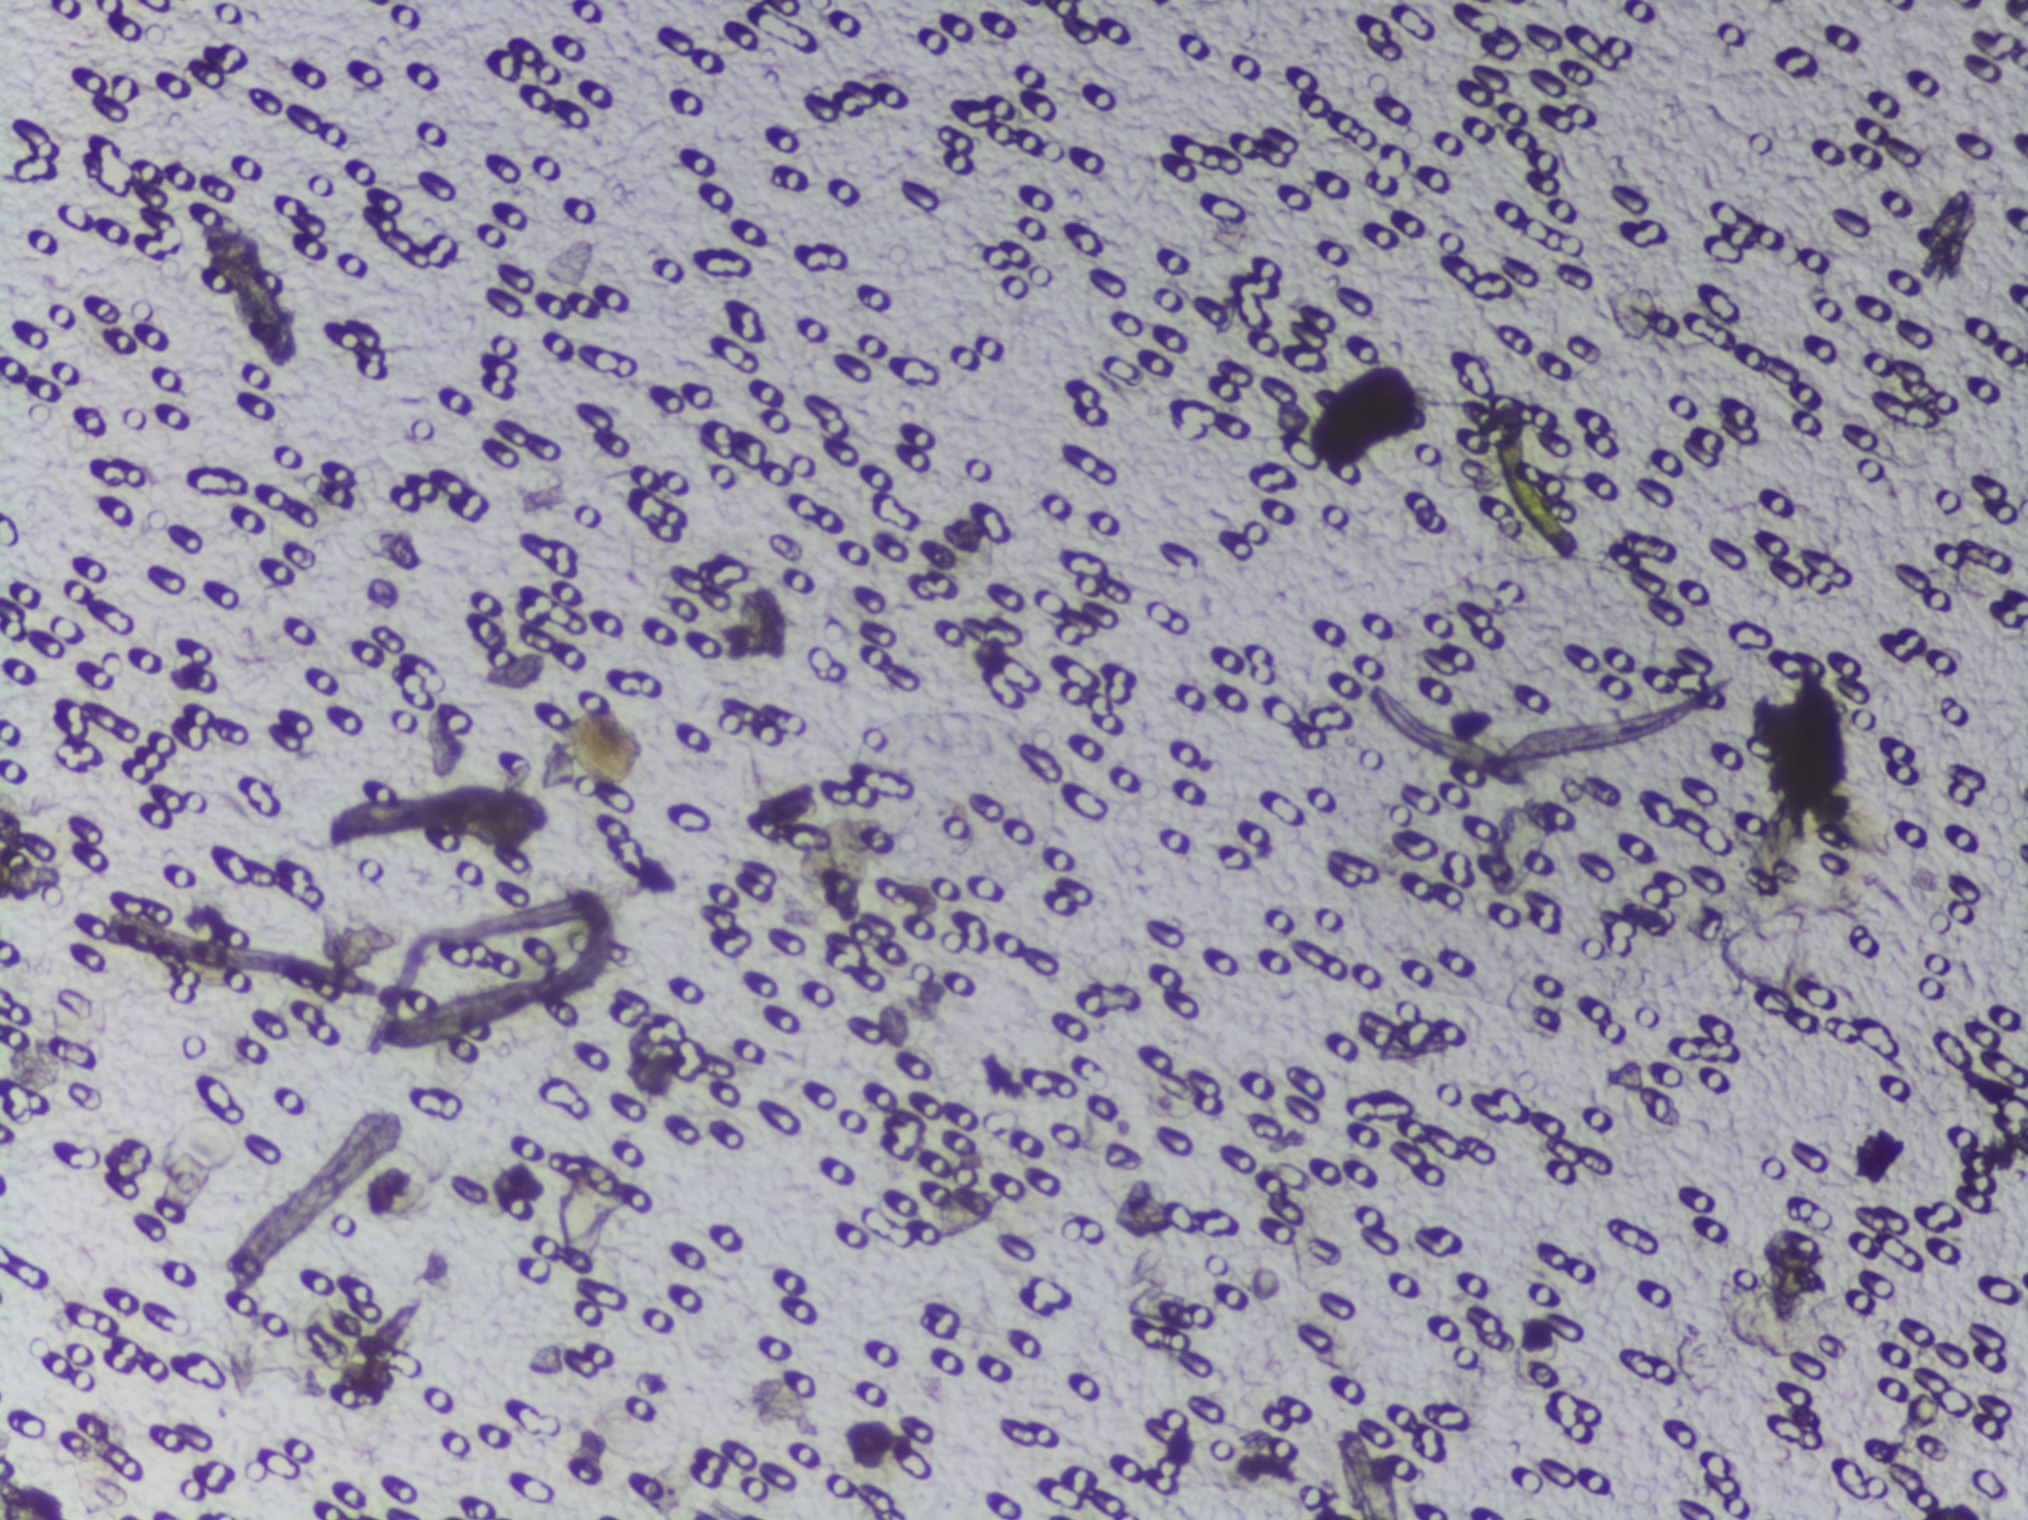
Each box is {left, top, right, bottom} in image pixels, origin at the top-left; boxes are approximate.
No area of this image was outlined as a Schistosoma egg.
Photograph from an automated digital microscope: urine filter membrane, 4× objective.